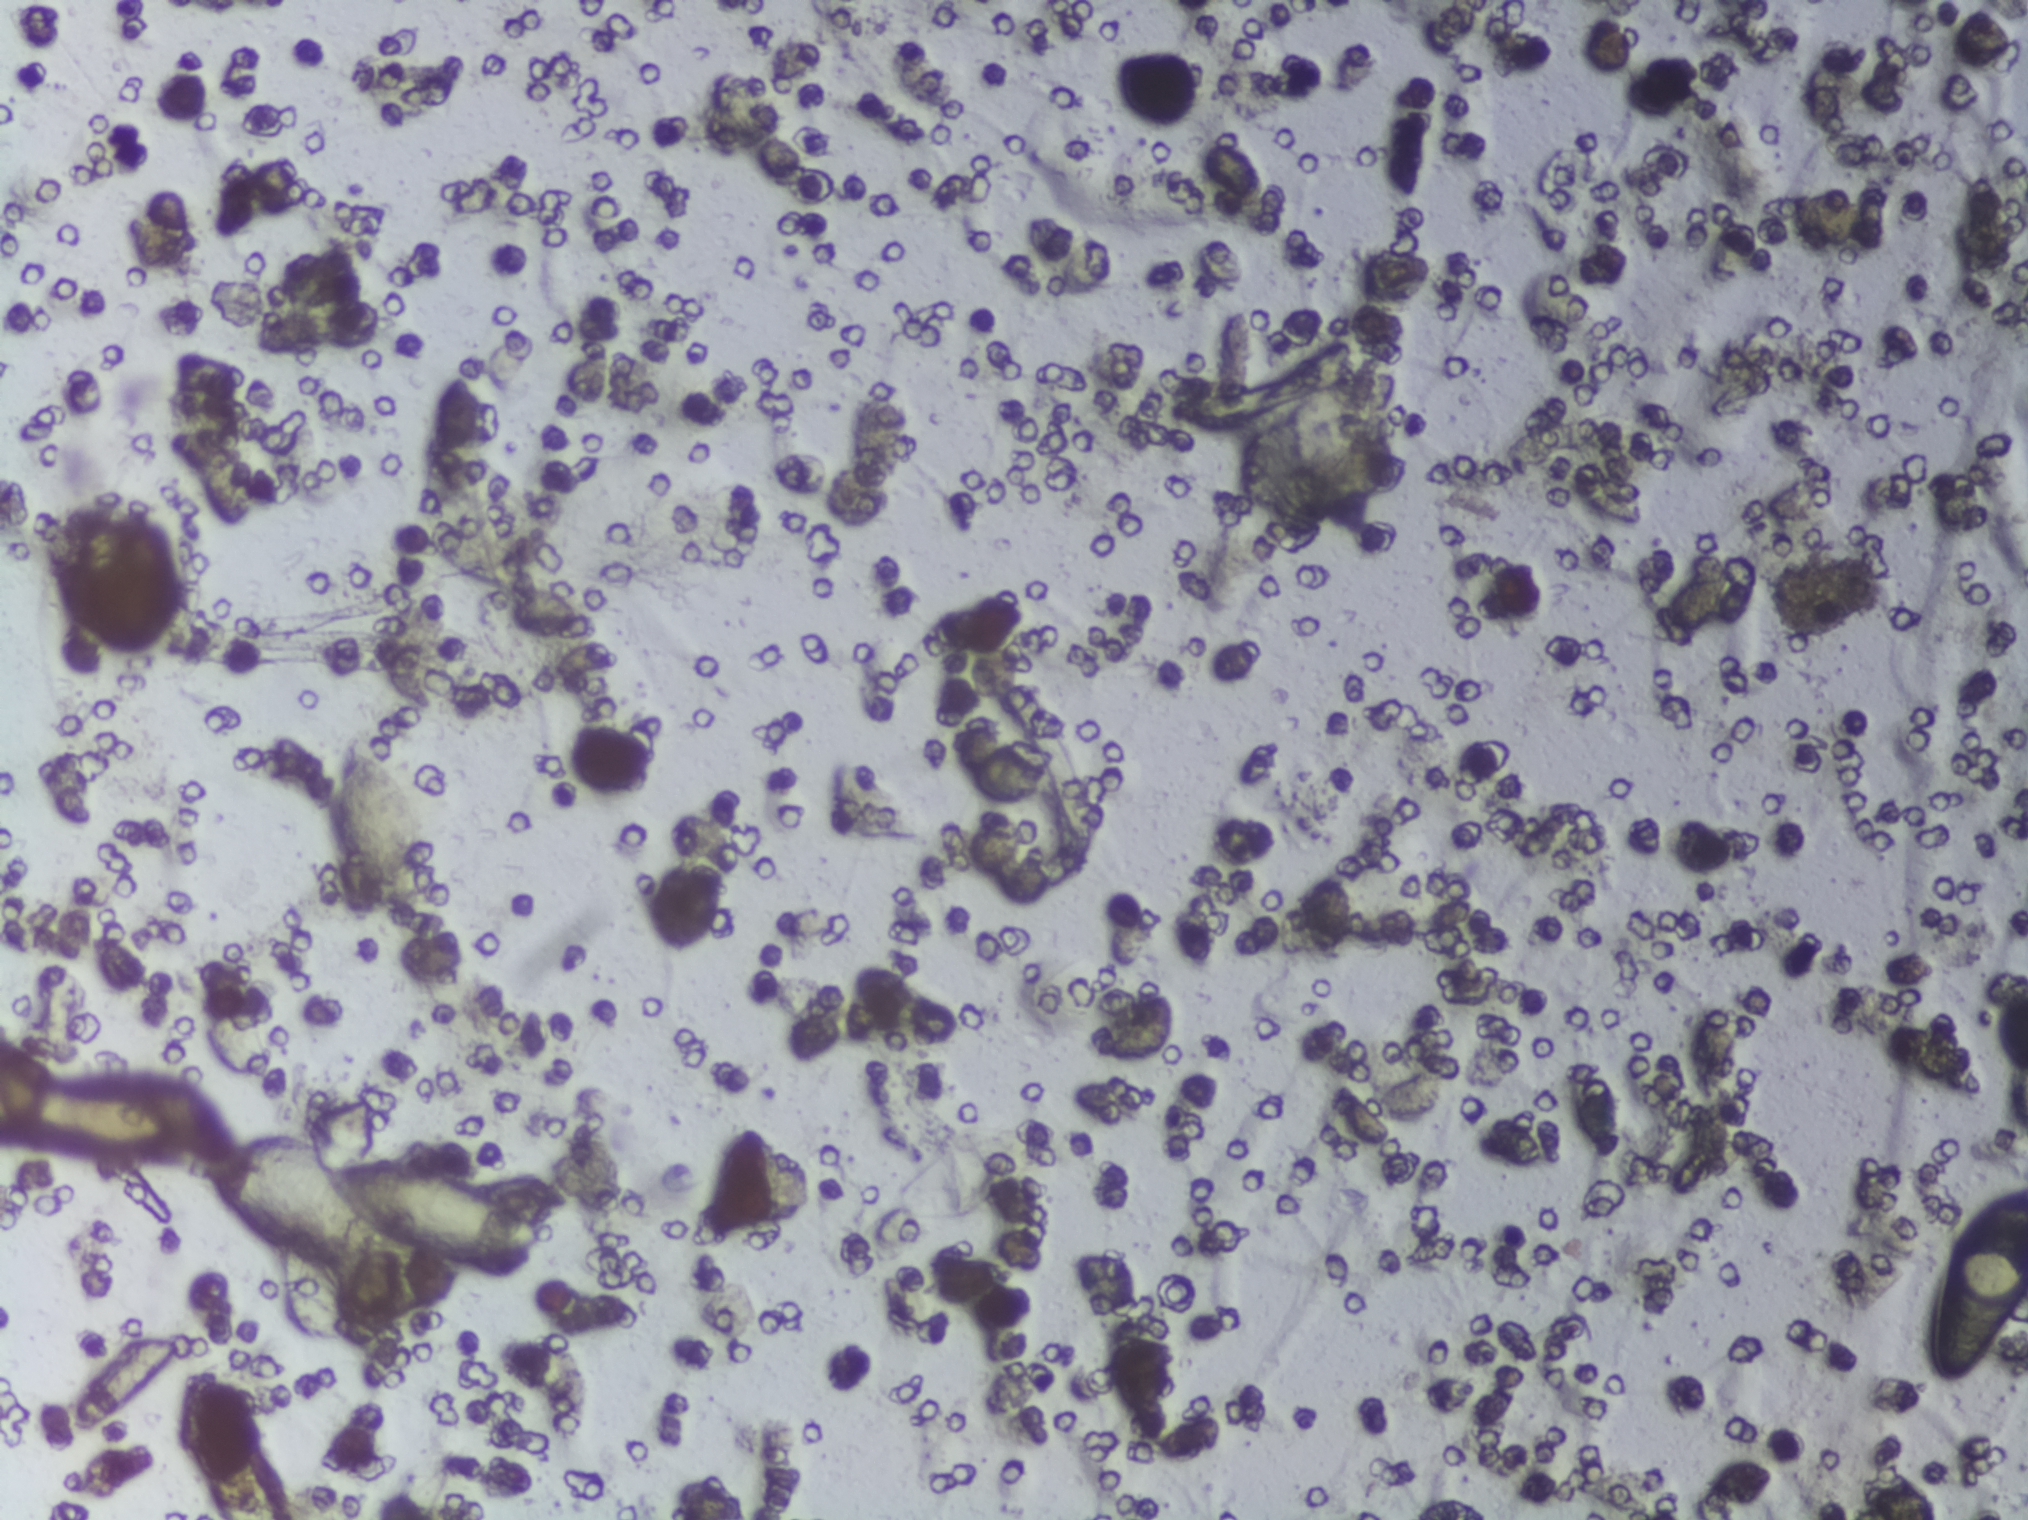
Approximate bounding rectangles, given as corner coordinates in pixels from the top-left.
Areas outlined as Schistosoma eggs, left to right:
1. (x1=205, y1=1139, x2=542, y2=1267)
2. (x1=327, y1=740, x2=429, y2=921)
3. (x1=1923, y1=1181, x2=2027, y2=1391) (reaching the right edge of the frame)
A single outlined area may contain several eggs. Any one outlined egg may, rarely, be S. mansoni rather than S. haematobium.
Photomicrograph of a urine filtration membrane, 4× objective.